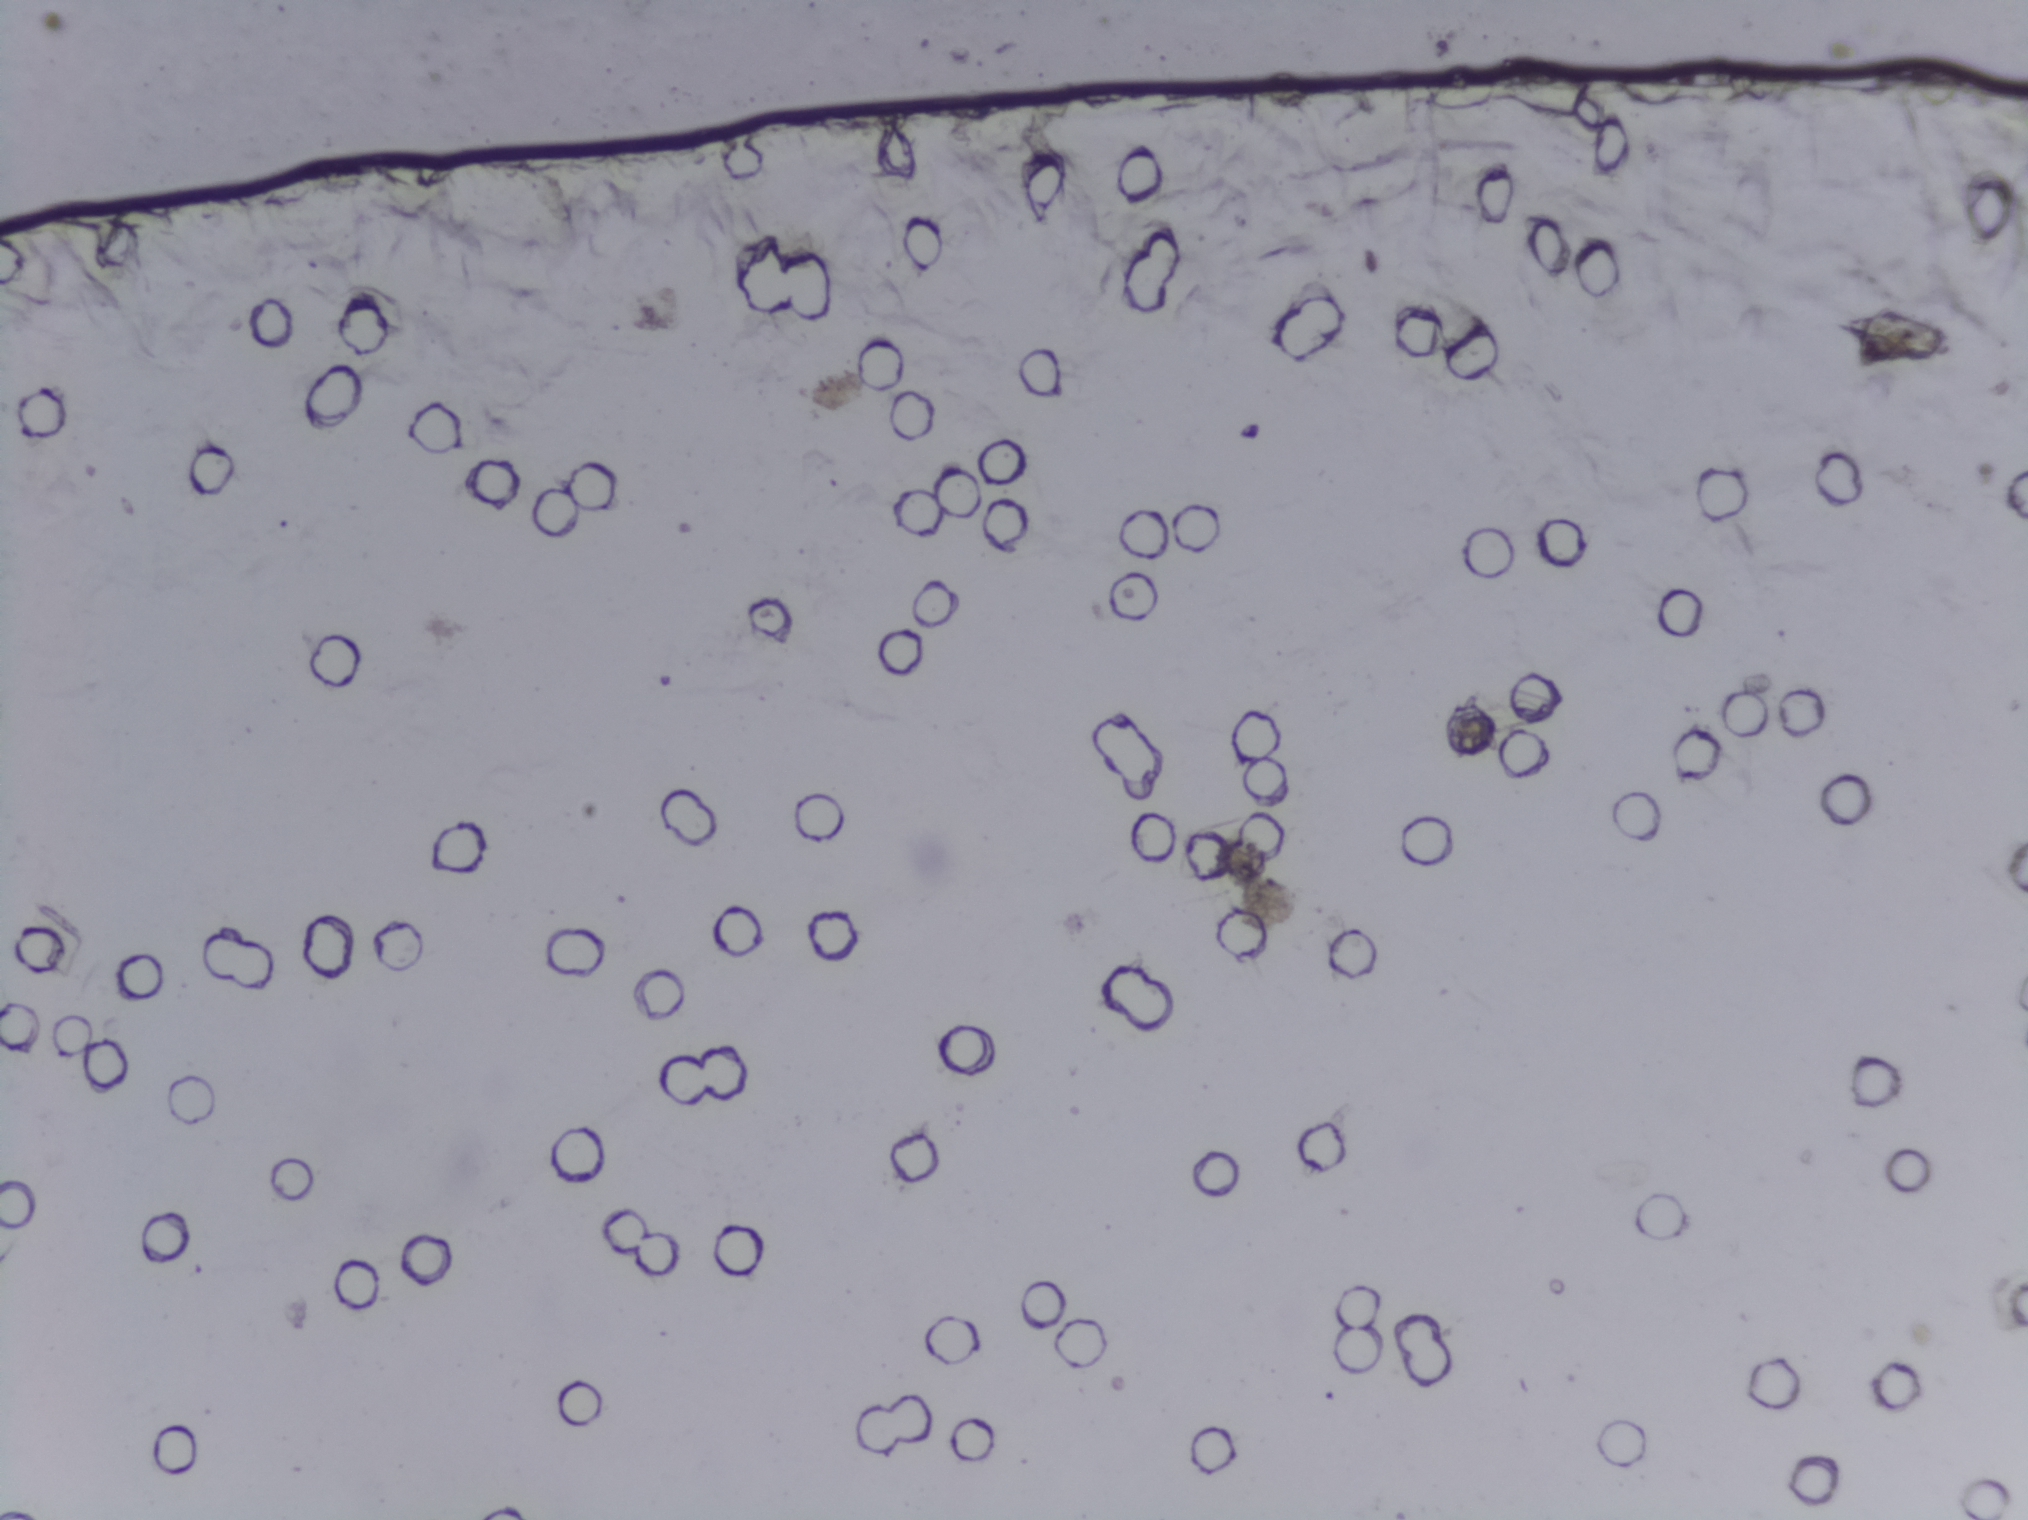
Photomicrograph of a urine filtration membrane, 4× objective.
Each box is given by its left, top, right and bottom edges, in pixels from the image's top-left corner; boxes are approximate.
The expert annotation outlines no Schistosoma egg in this image.